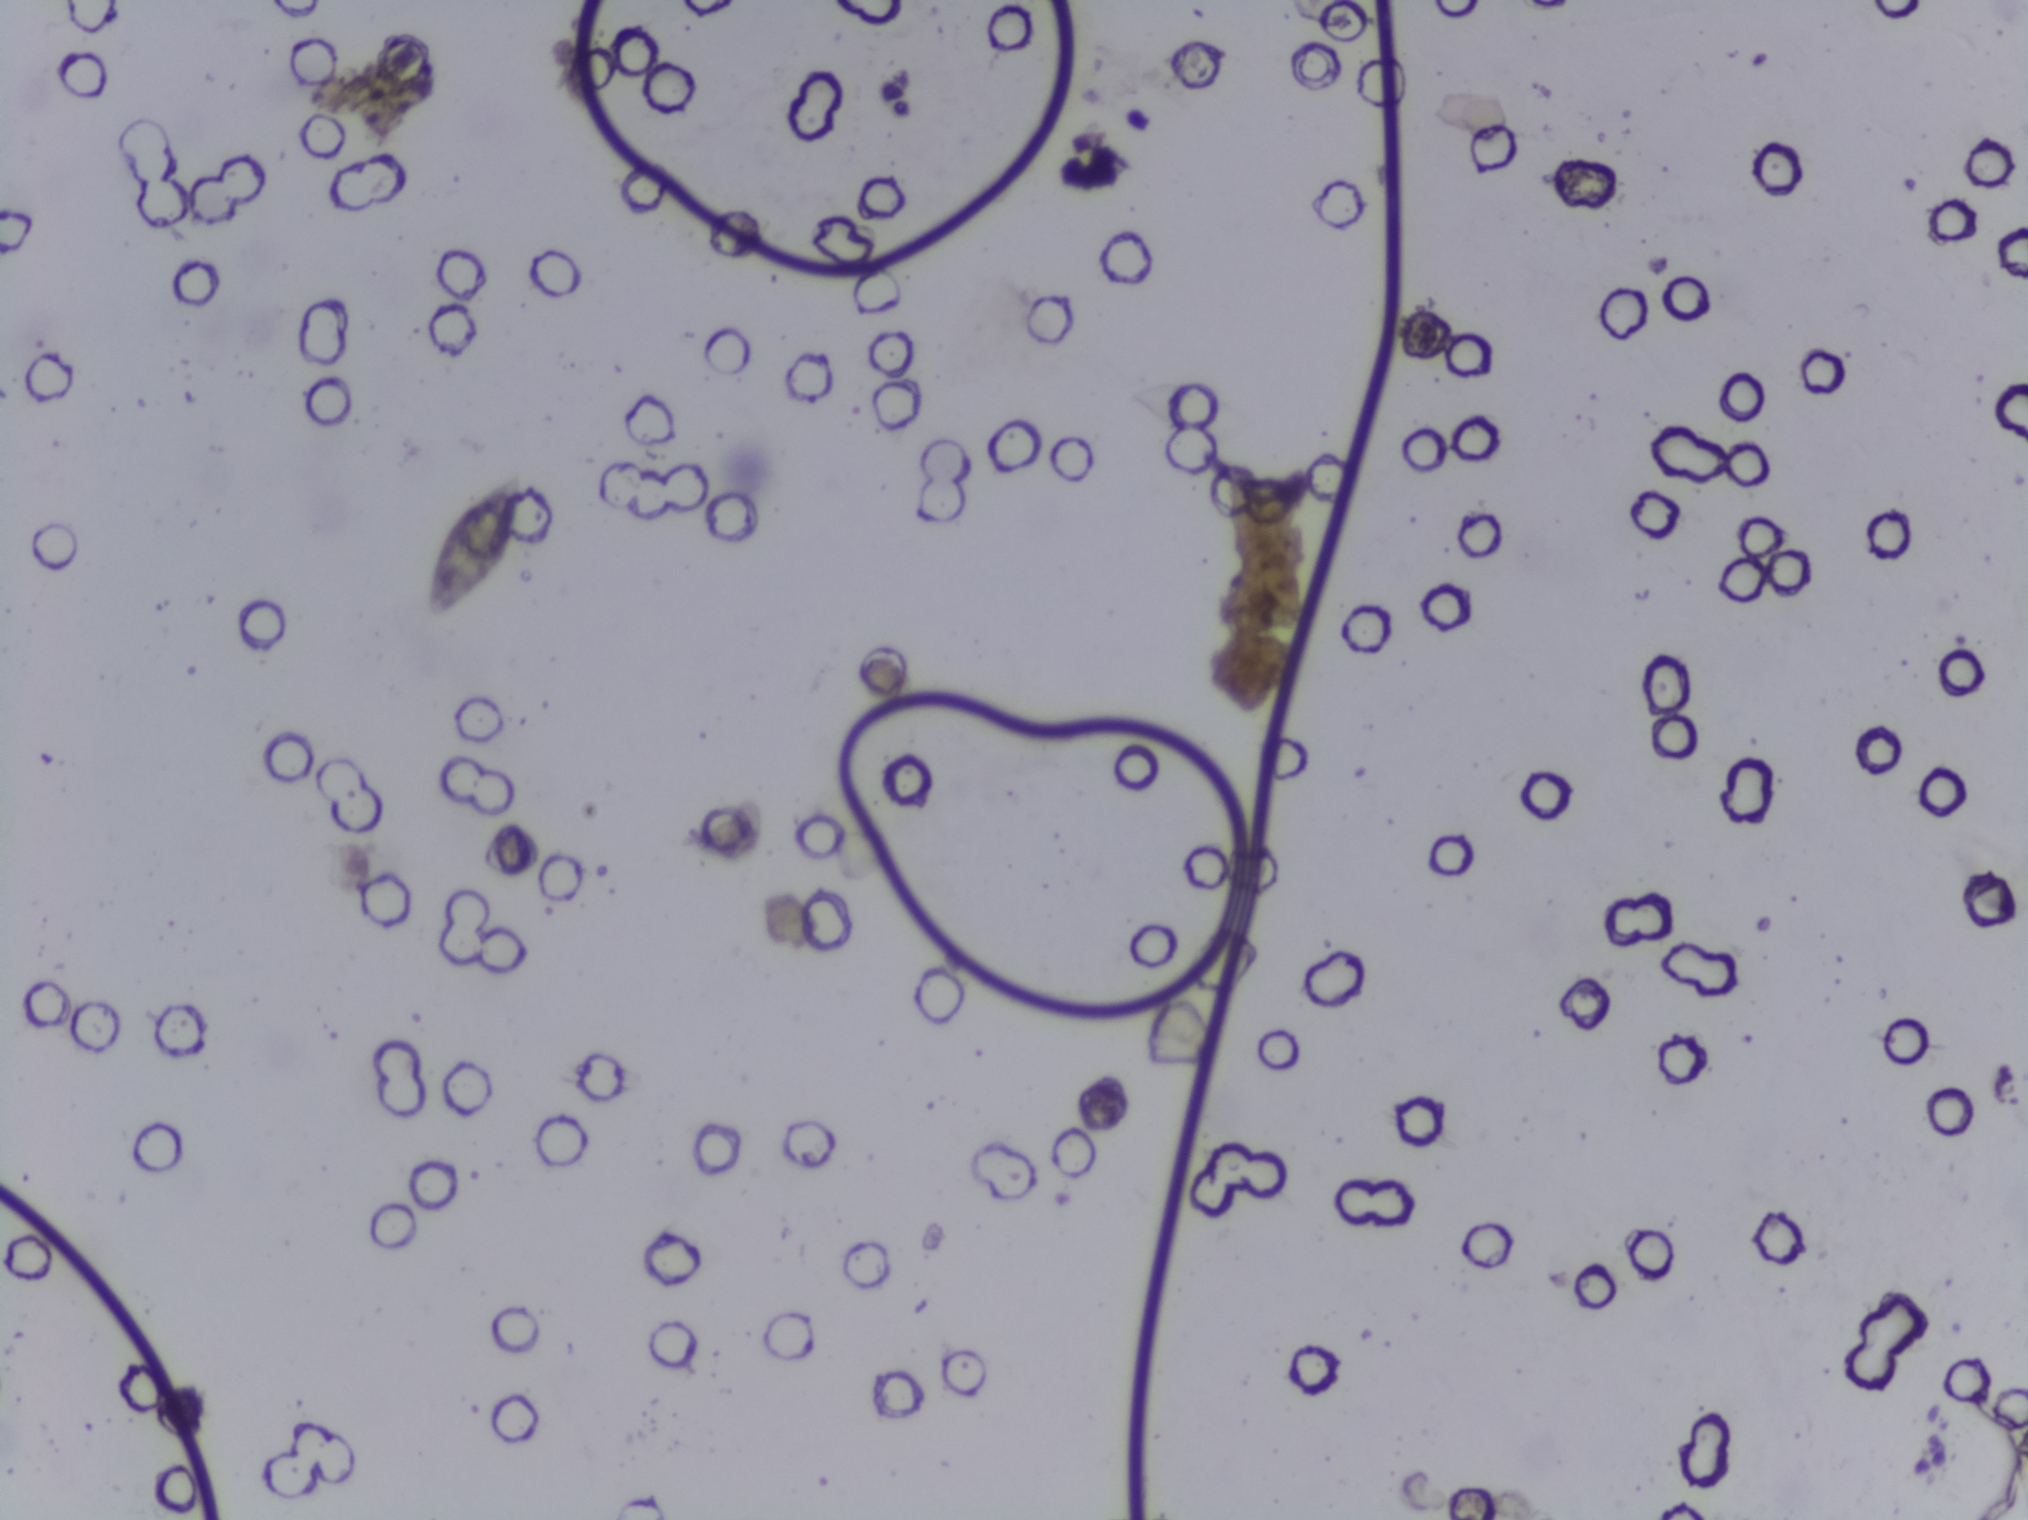
Urine filter membrane photographed through a 4× microscope objective.
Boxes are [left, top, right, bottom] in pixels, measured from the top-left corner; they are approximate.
Schistosoma eggs are outlined in one area of this image: [427, 474, 523, 616]. Eggs that touch can end up inside the same outlined area.